Photograph from an automated digital microscope: urine filter membrane, 4× objective.
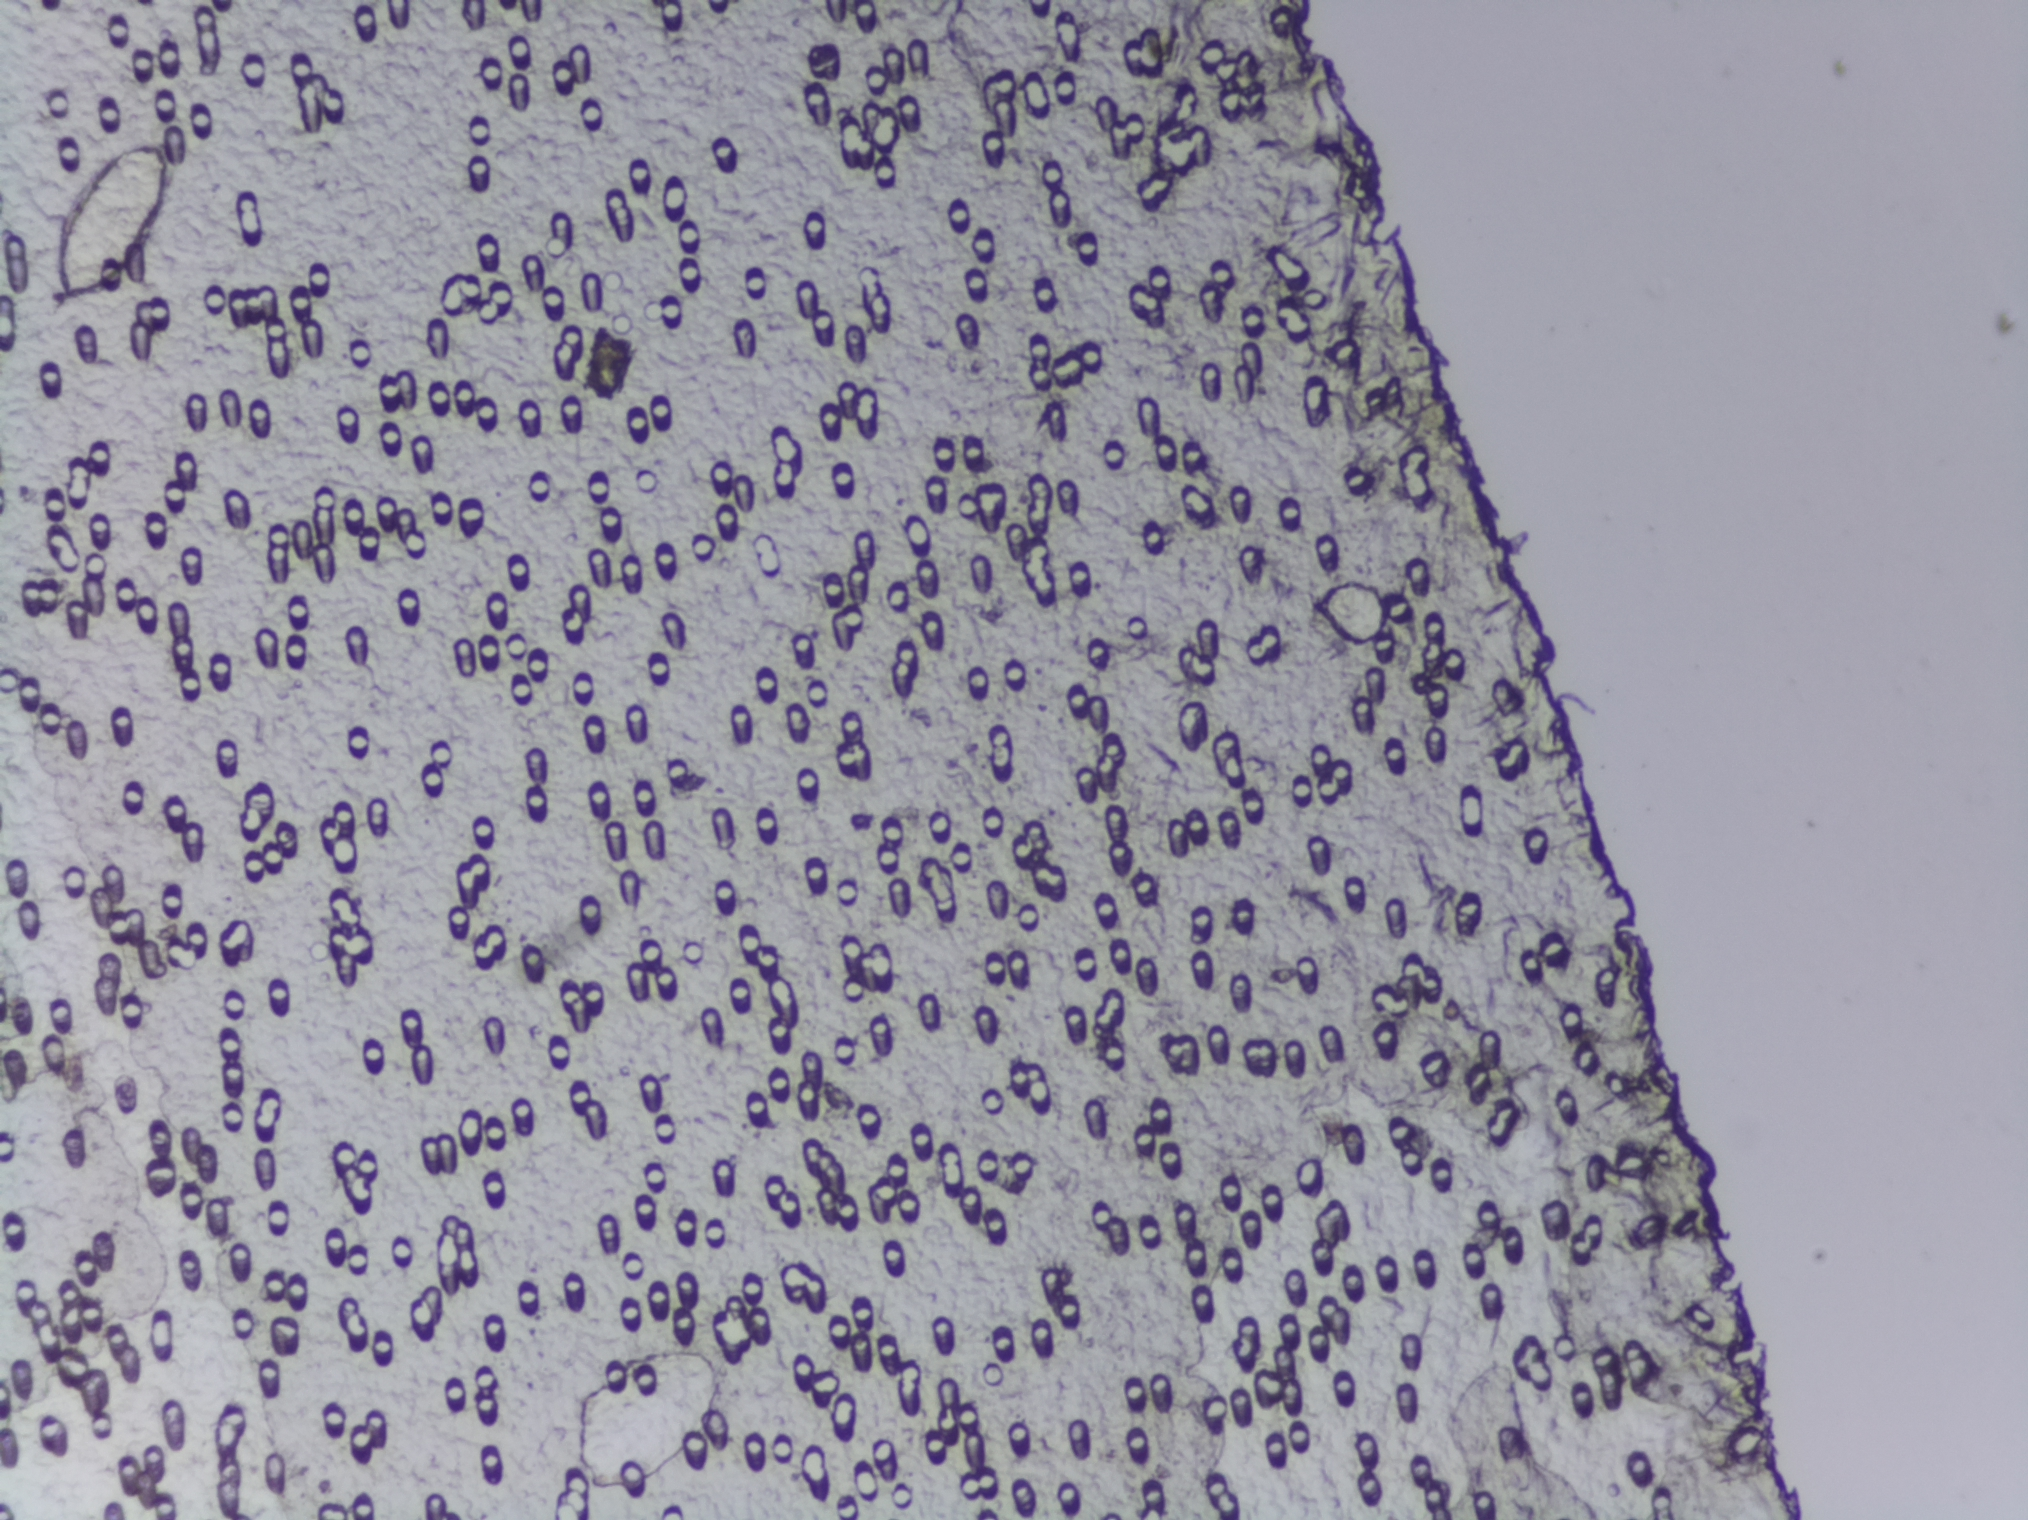
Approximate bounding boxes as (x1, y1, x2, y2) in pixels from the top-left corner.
One area of this image is outlined as Schistosoma eggs: (49, 139, 172, 304). A single outlined area may contain several eggs.